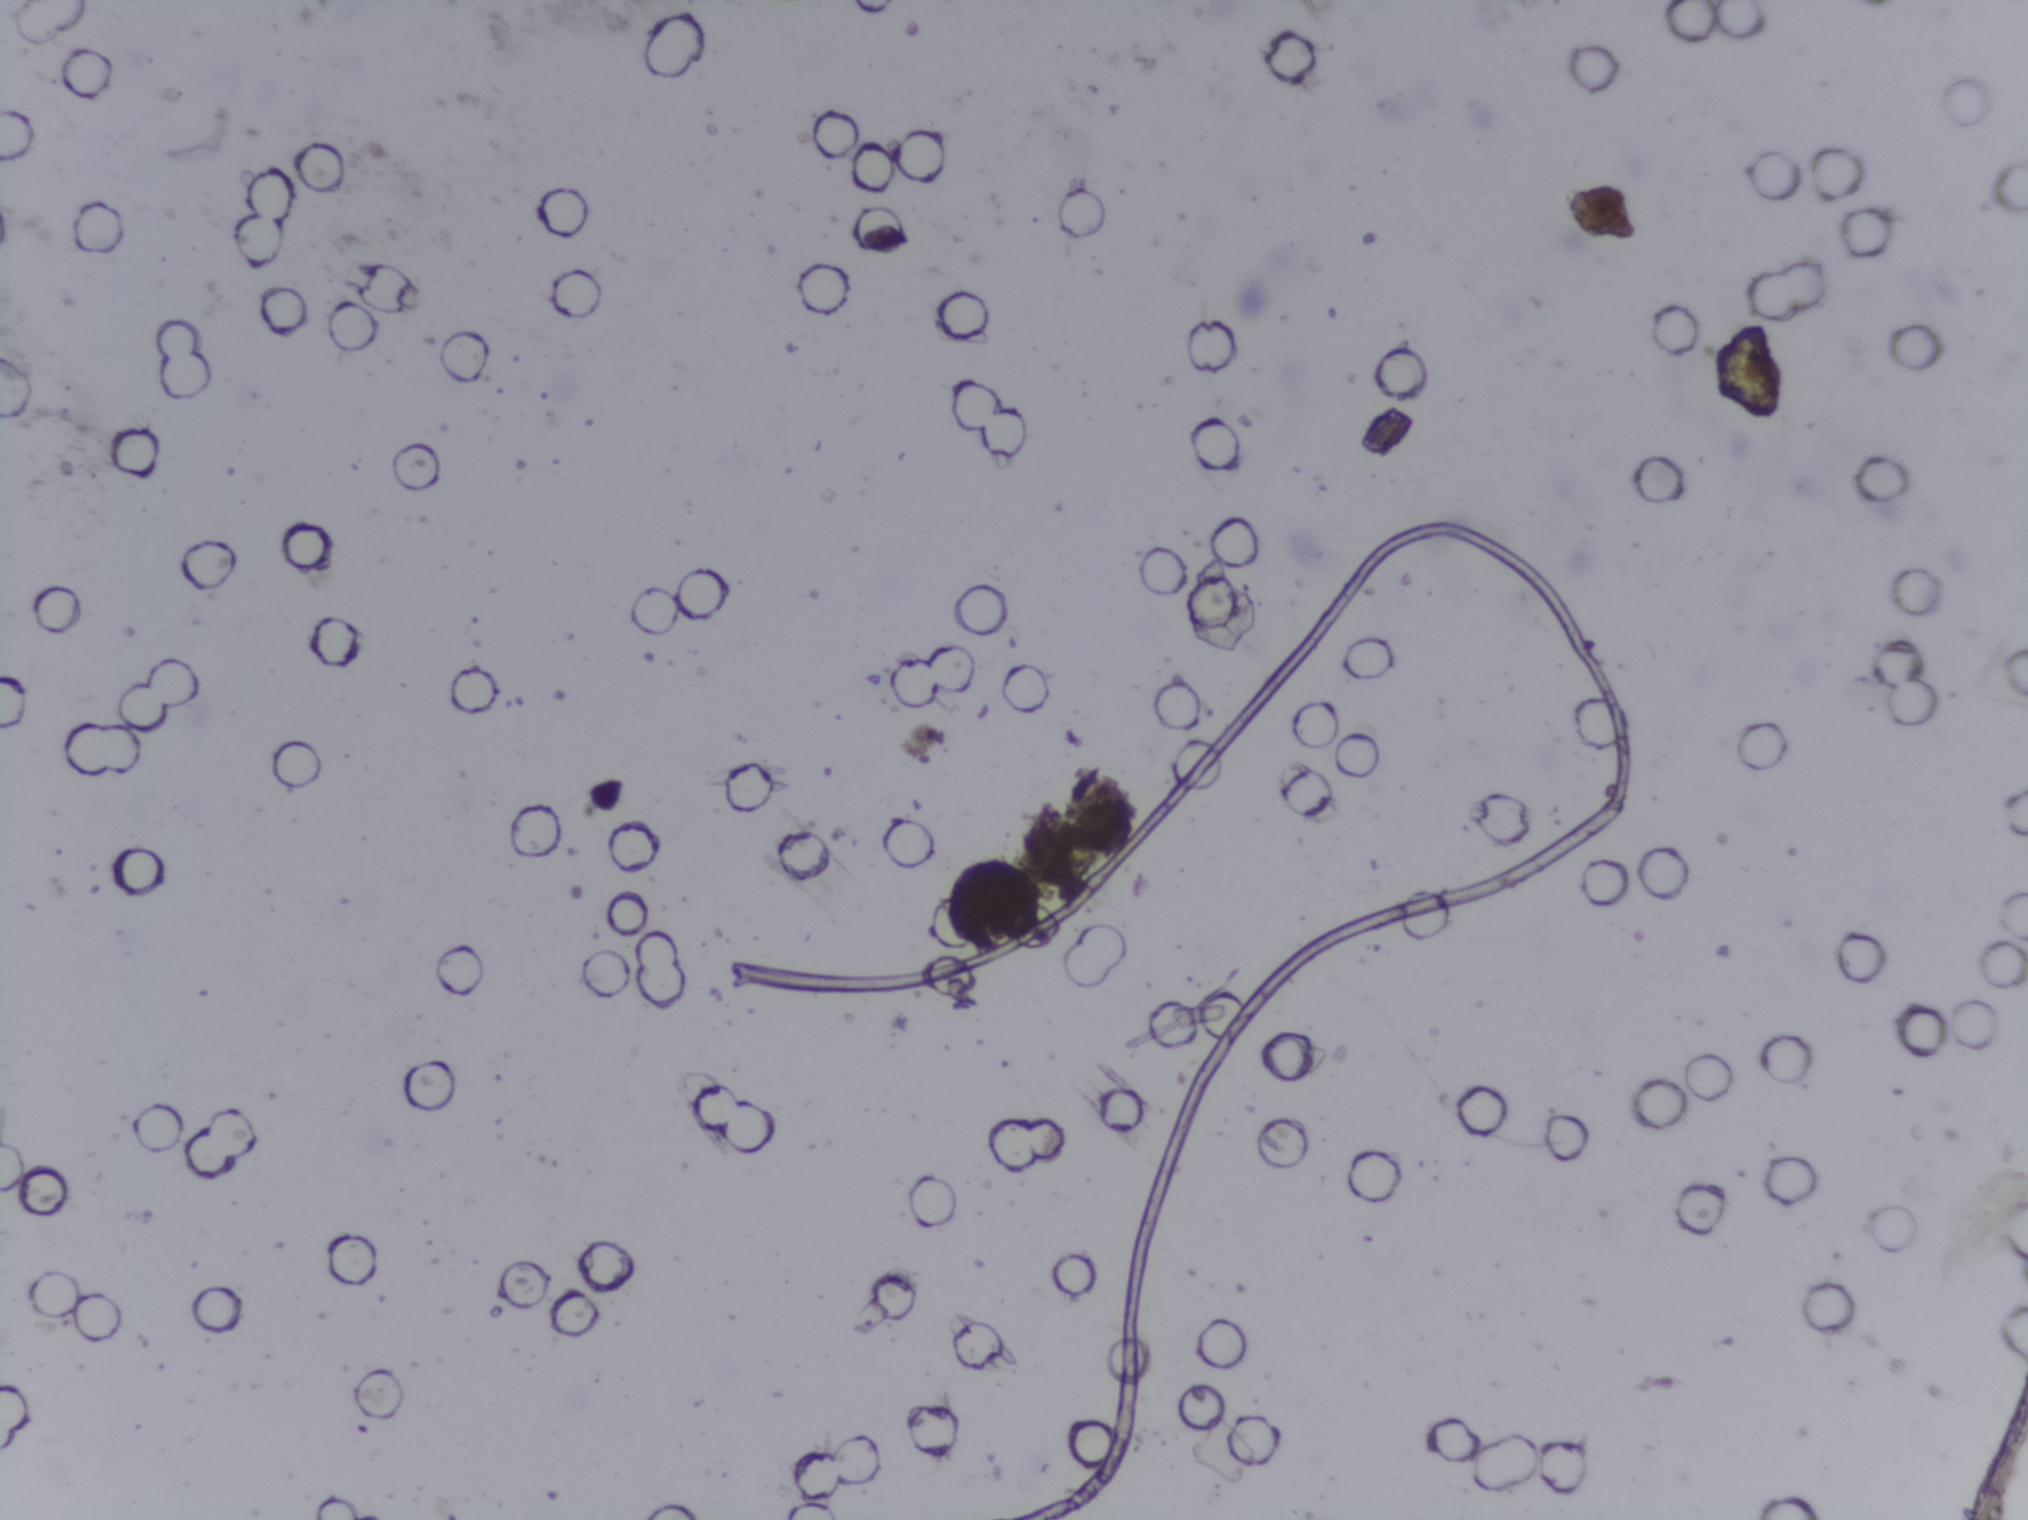
Urine filter membrane photographed through a 4× microscope objective. The image covers about 1.5 × 1.1 mm of the membrane.
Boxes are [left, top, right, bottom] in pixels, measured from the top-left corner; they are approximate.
The expert annotation marks no Schistosoma egg in this field of view.